Photograph from an automated digital microscope: urine filter membrane, 4× objective.
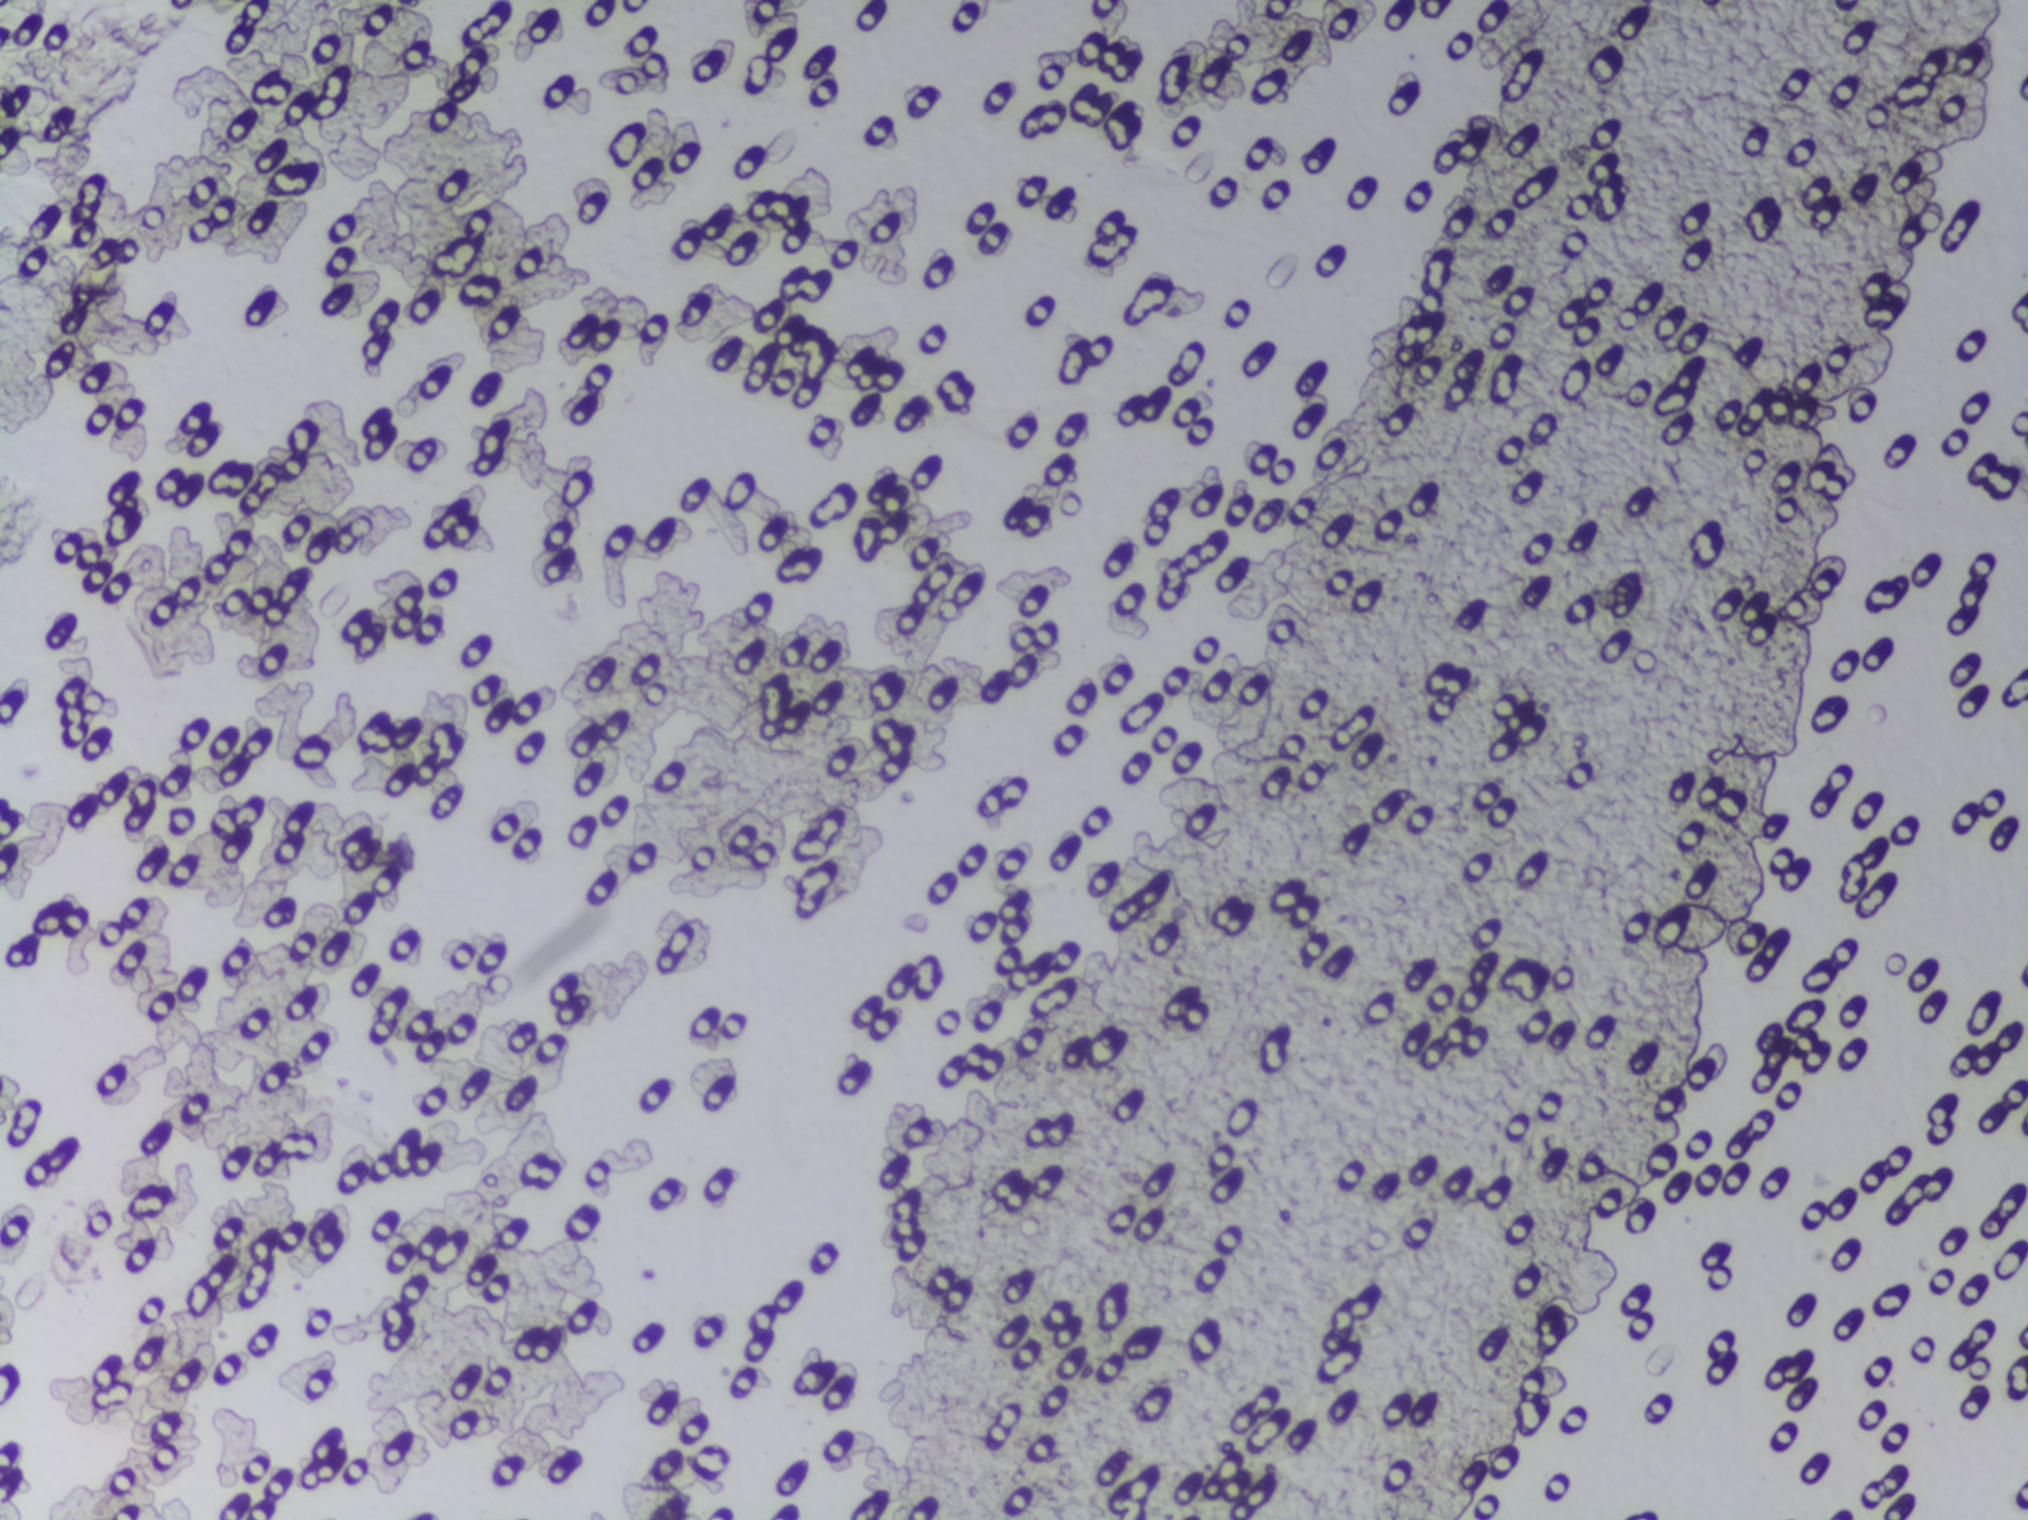
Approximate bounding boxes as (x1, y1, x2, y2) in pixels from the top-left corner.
No Schistosoma egg is outlined in this image's expert annotation.